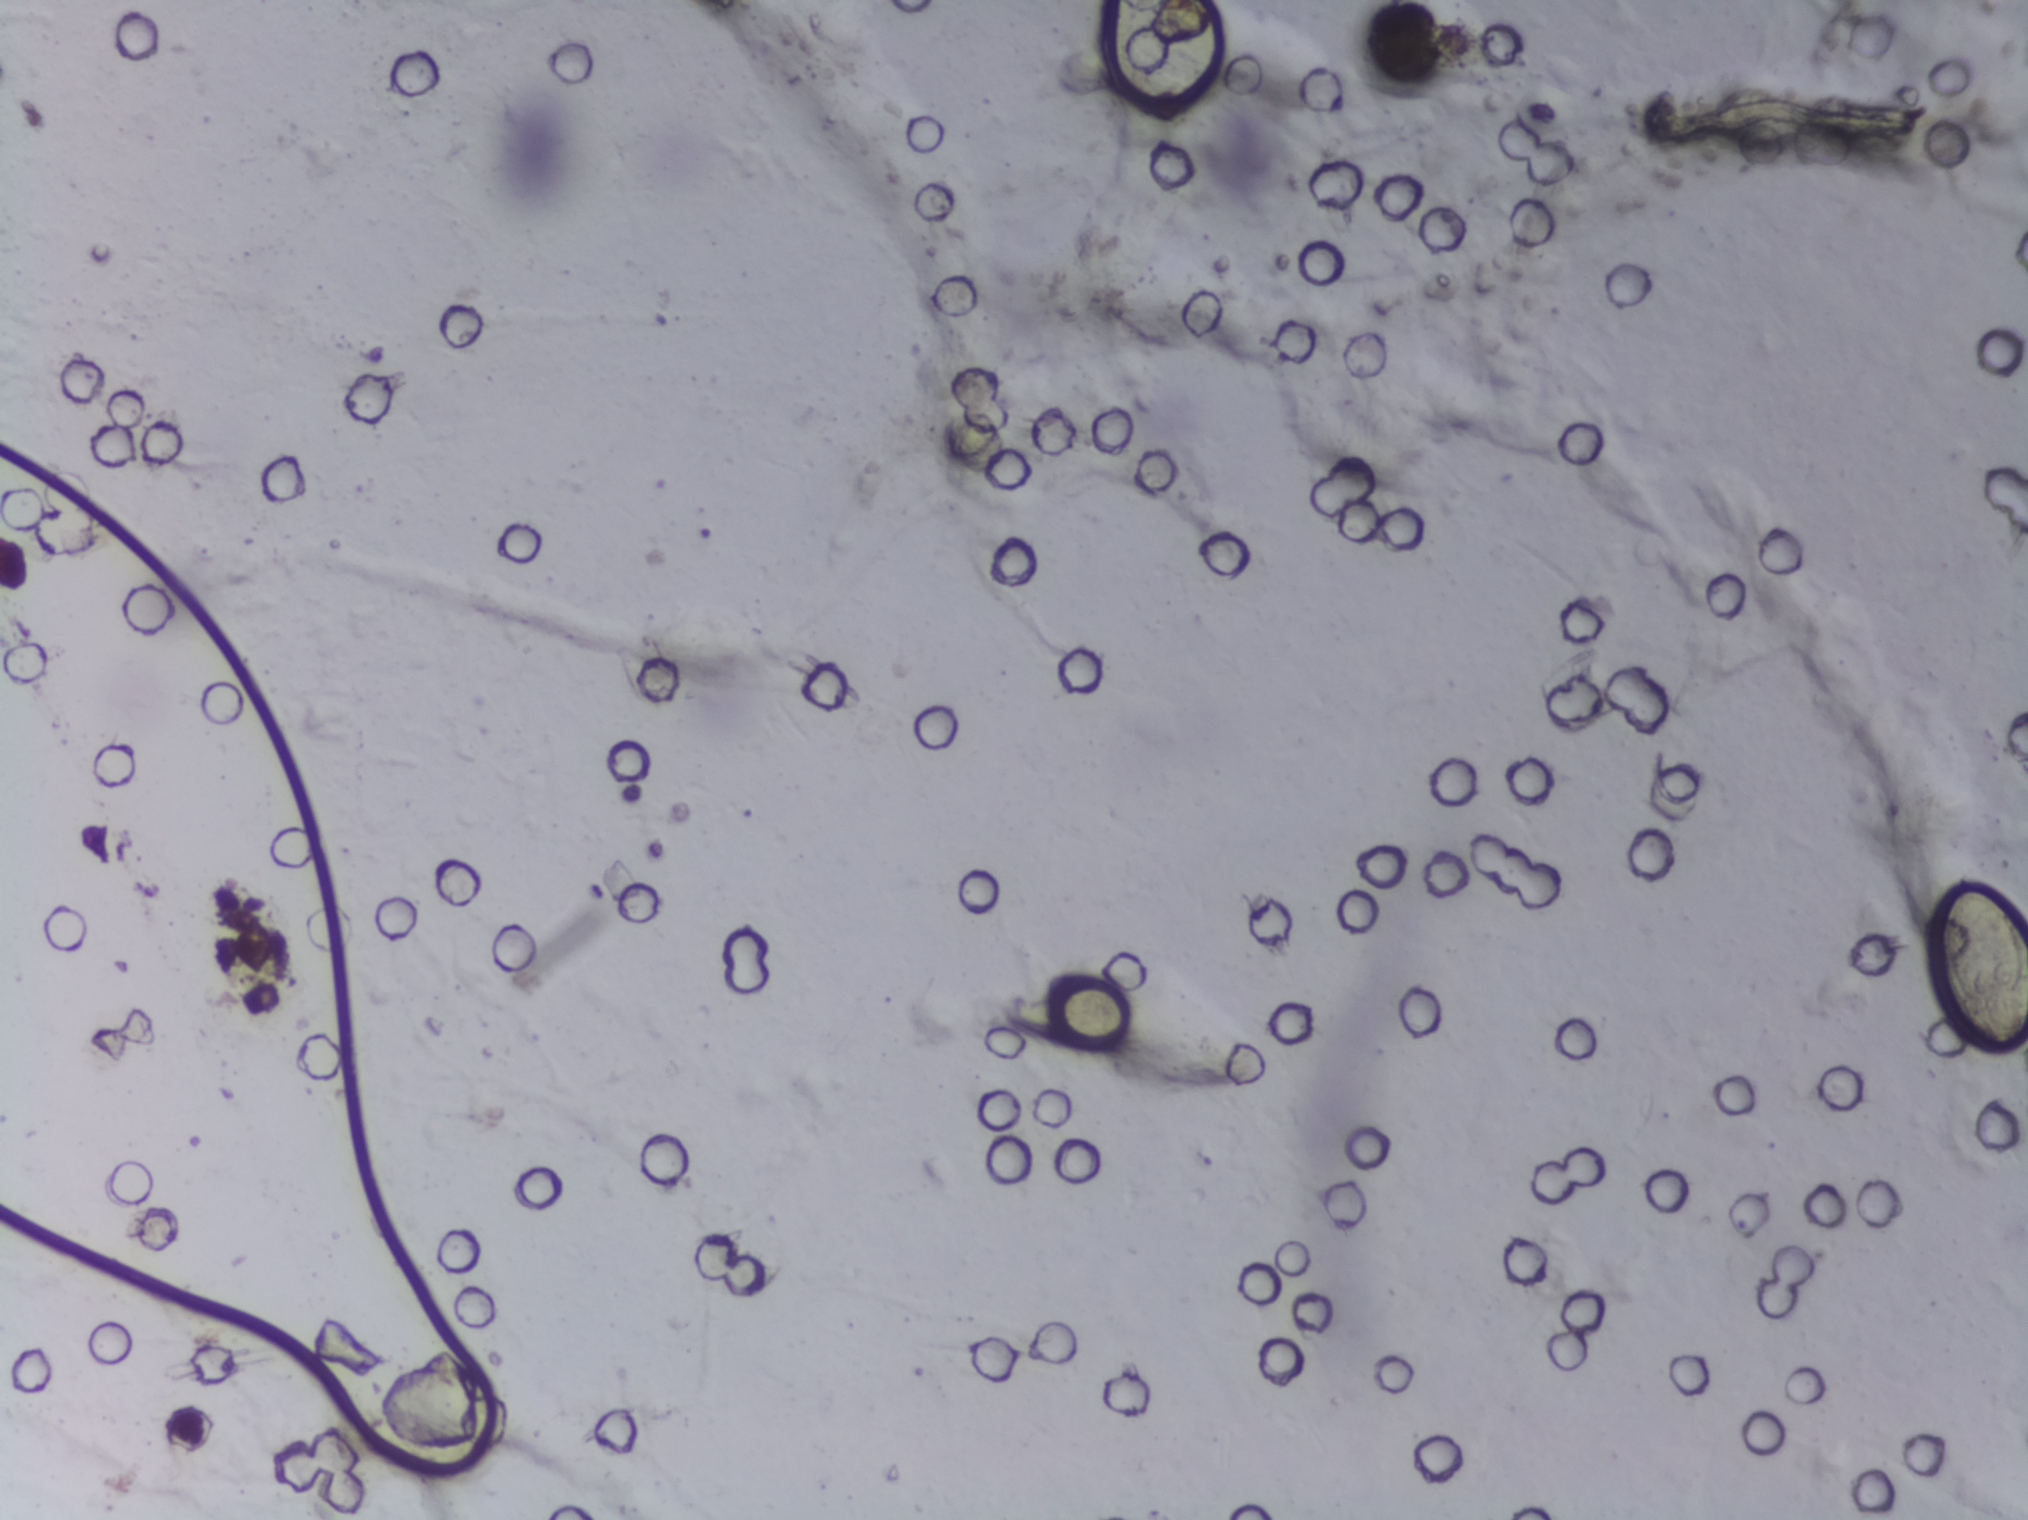
Microscope photograph (4× objective) of a membrane that a urine sample was filtered through.
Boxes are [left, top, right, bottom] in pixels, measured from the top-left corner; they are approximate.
Schistosoma eggs are outlined in one area of this image: [1933, 873, 2027, 1060] (reaching the right edge of the frame). An outlined area can hold more than one egg.